Microscope photograph (4× objective) of a membrane that a urine sample was filtered through.
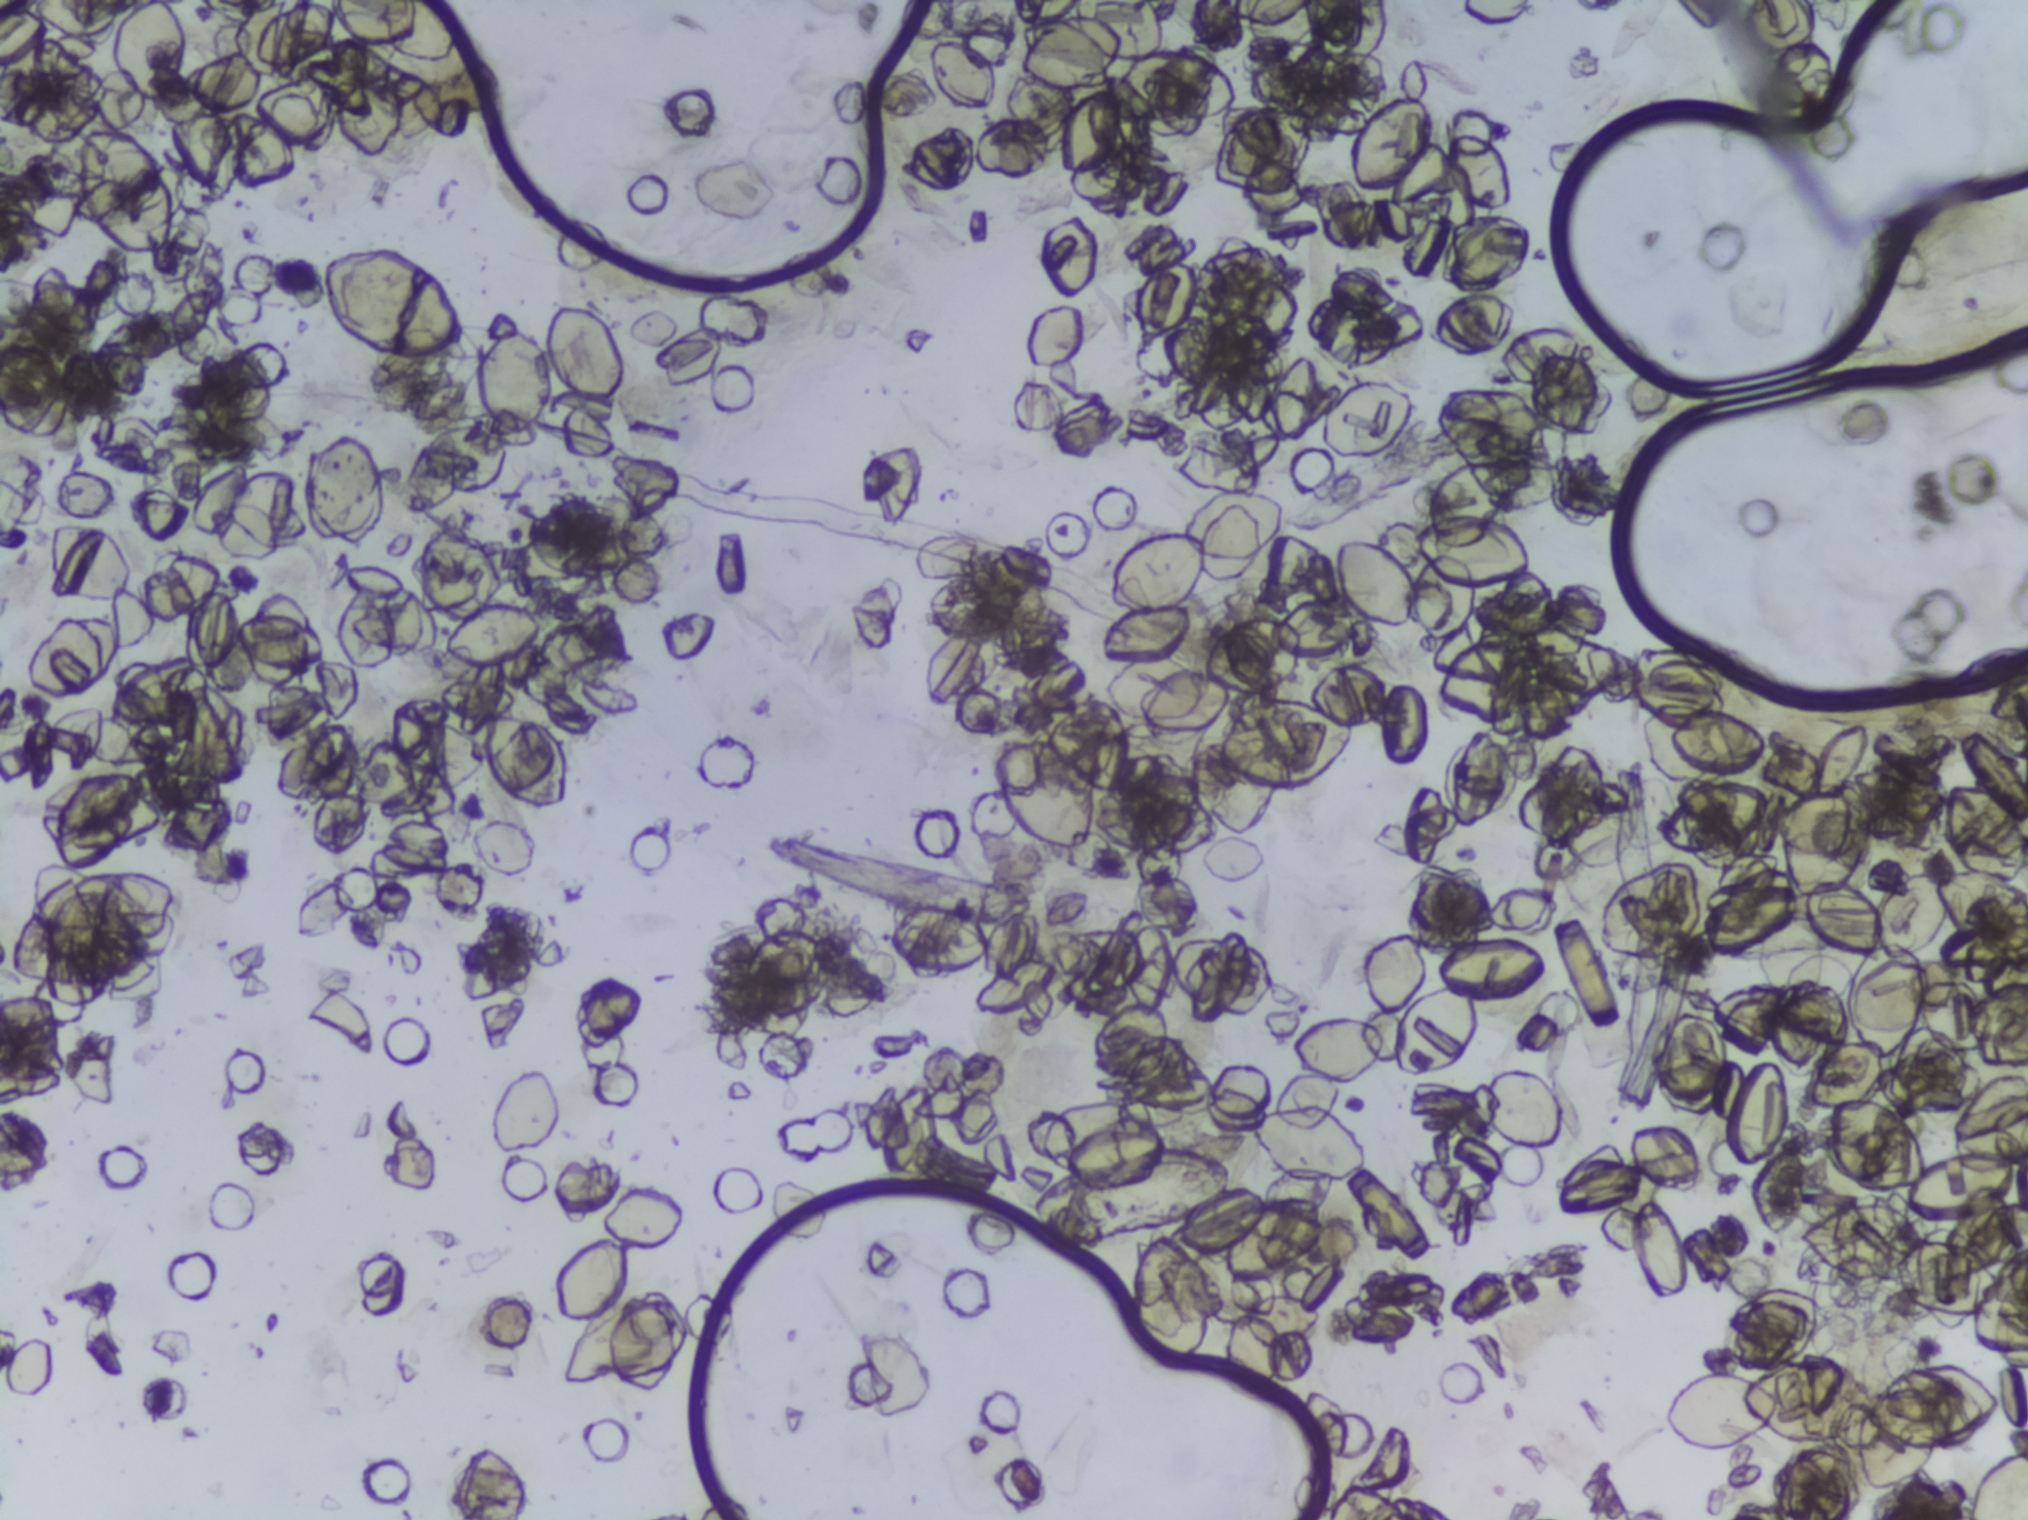
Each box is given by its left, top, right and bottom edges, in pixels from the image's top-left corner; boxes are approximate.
Schistosoma eggs: none outlined.